Photomicrograph of a urine filtration membrane, 4× objective.
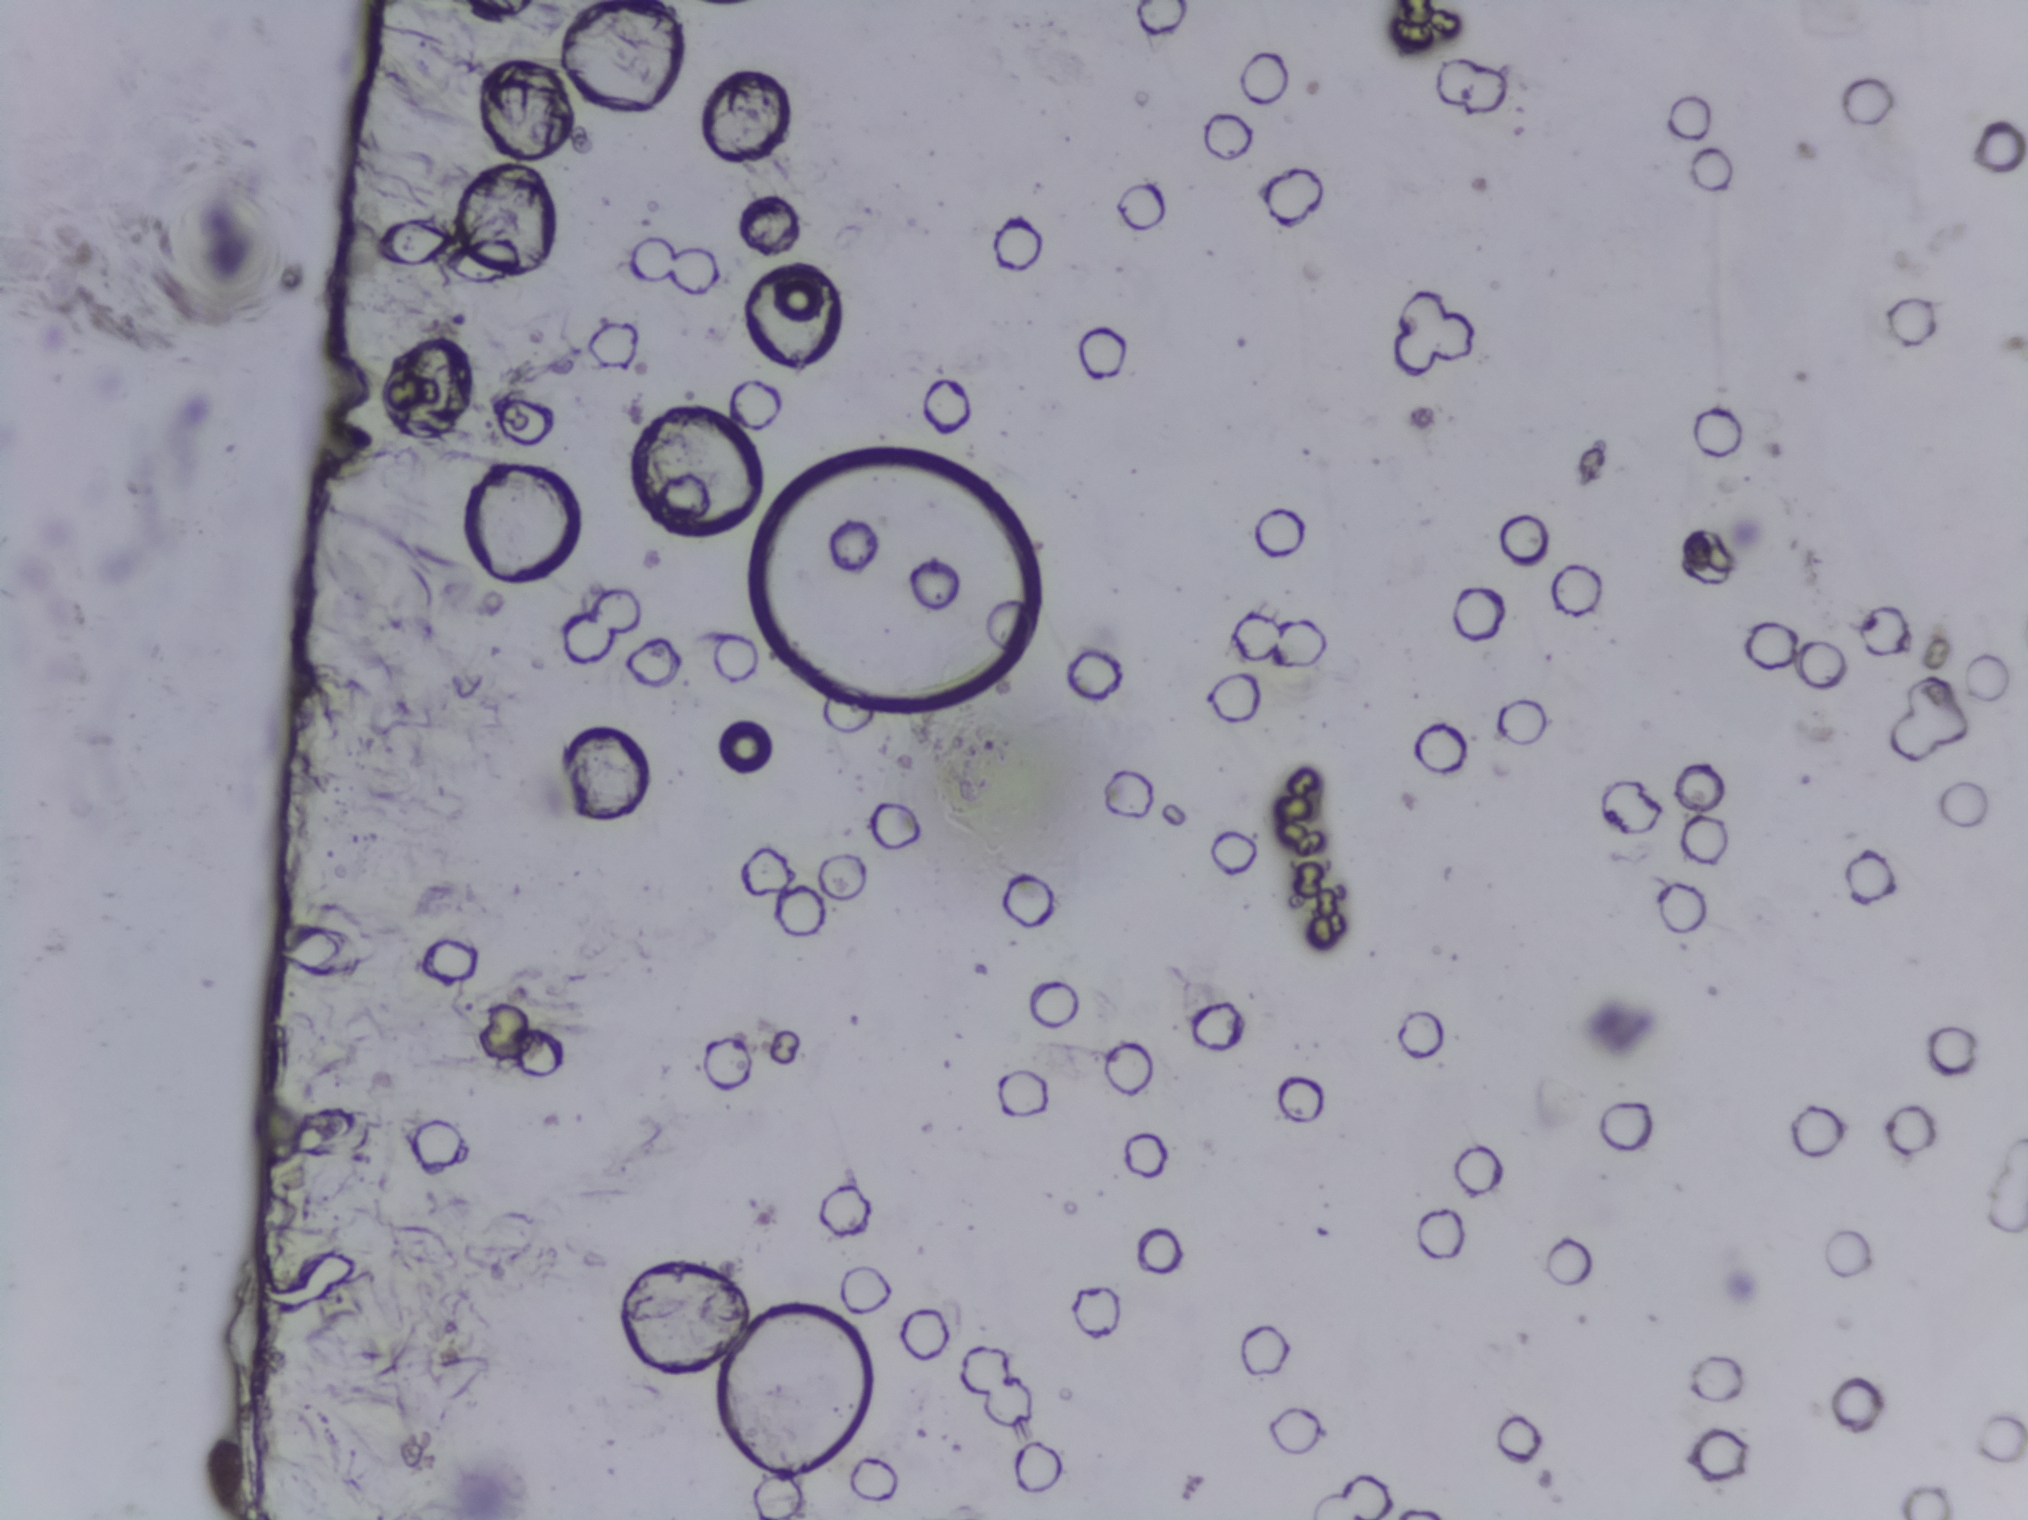
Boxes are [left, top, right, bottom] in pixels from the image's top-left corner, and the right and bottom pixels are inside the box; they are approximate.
No area of this image was outlined as a Schistosoma egg.